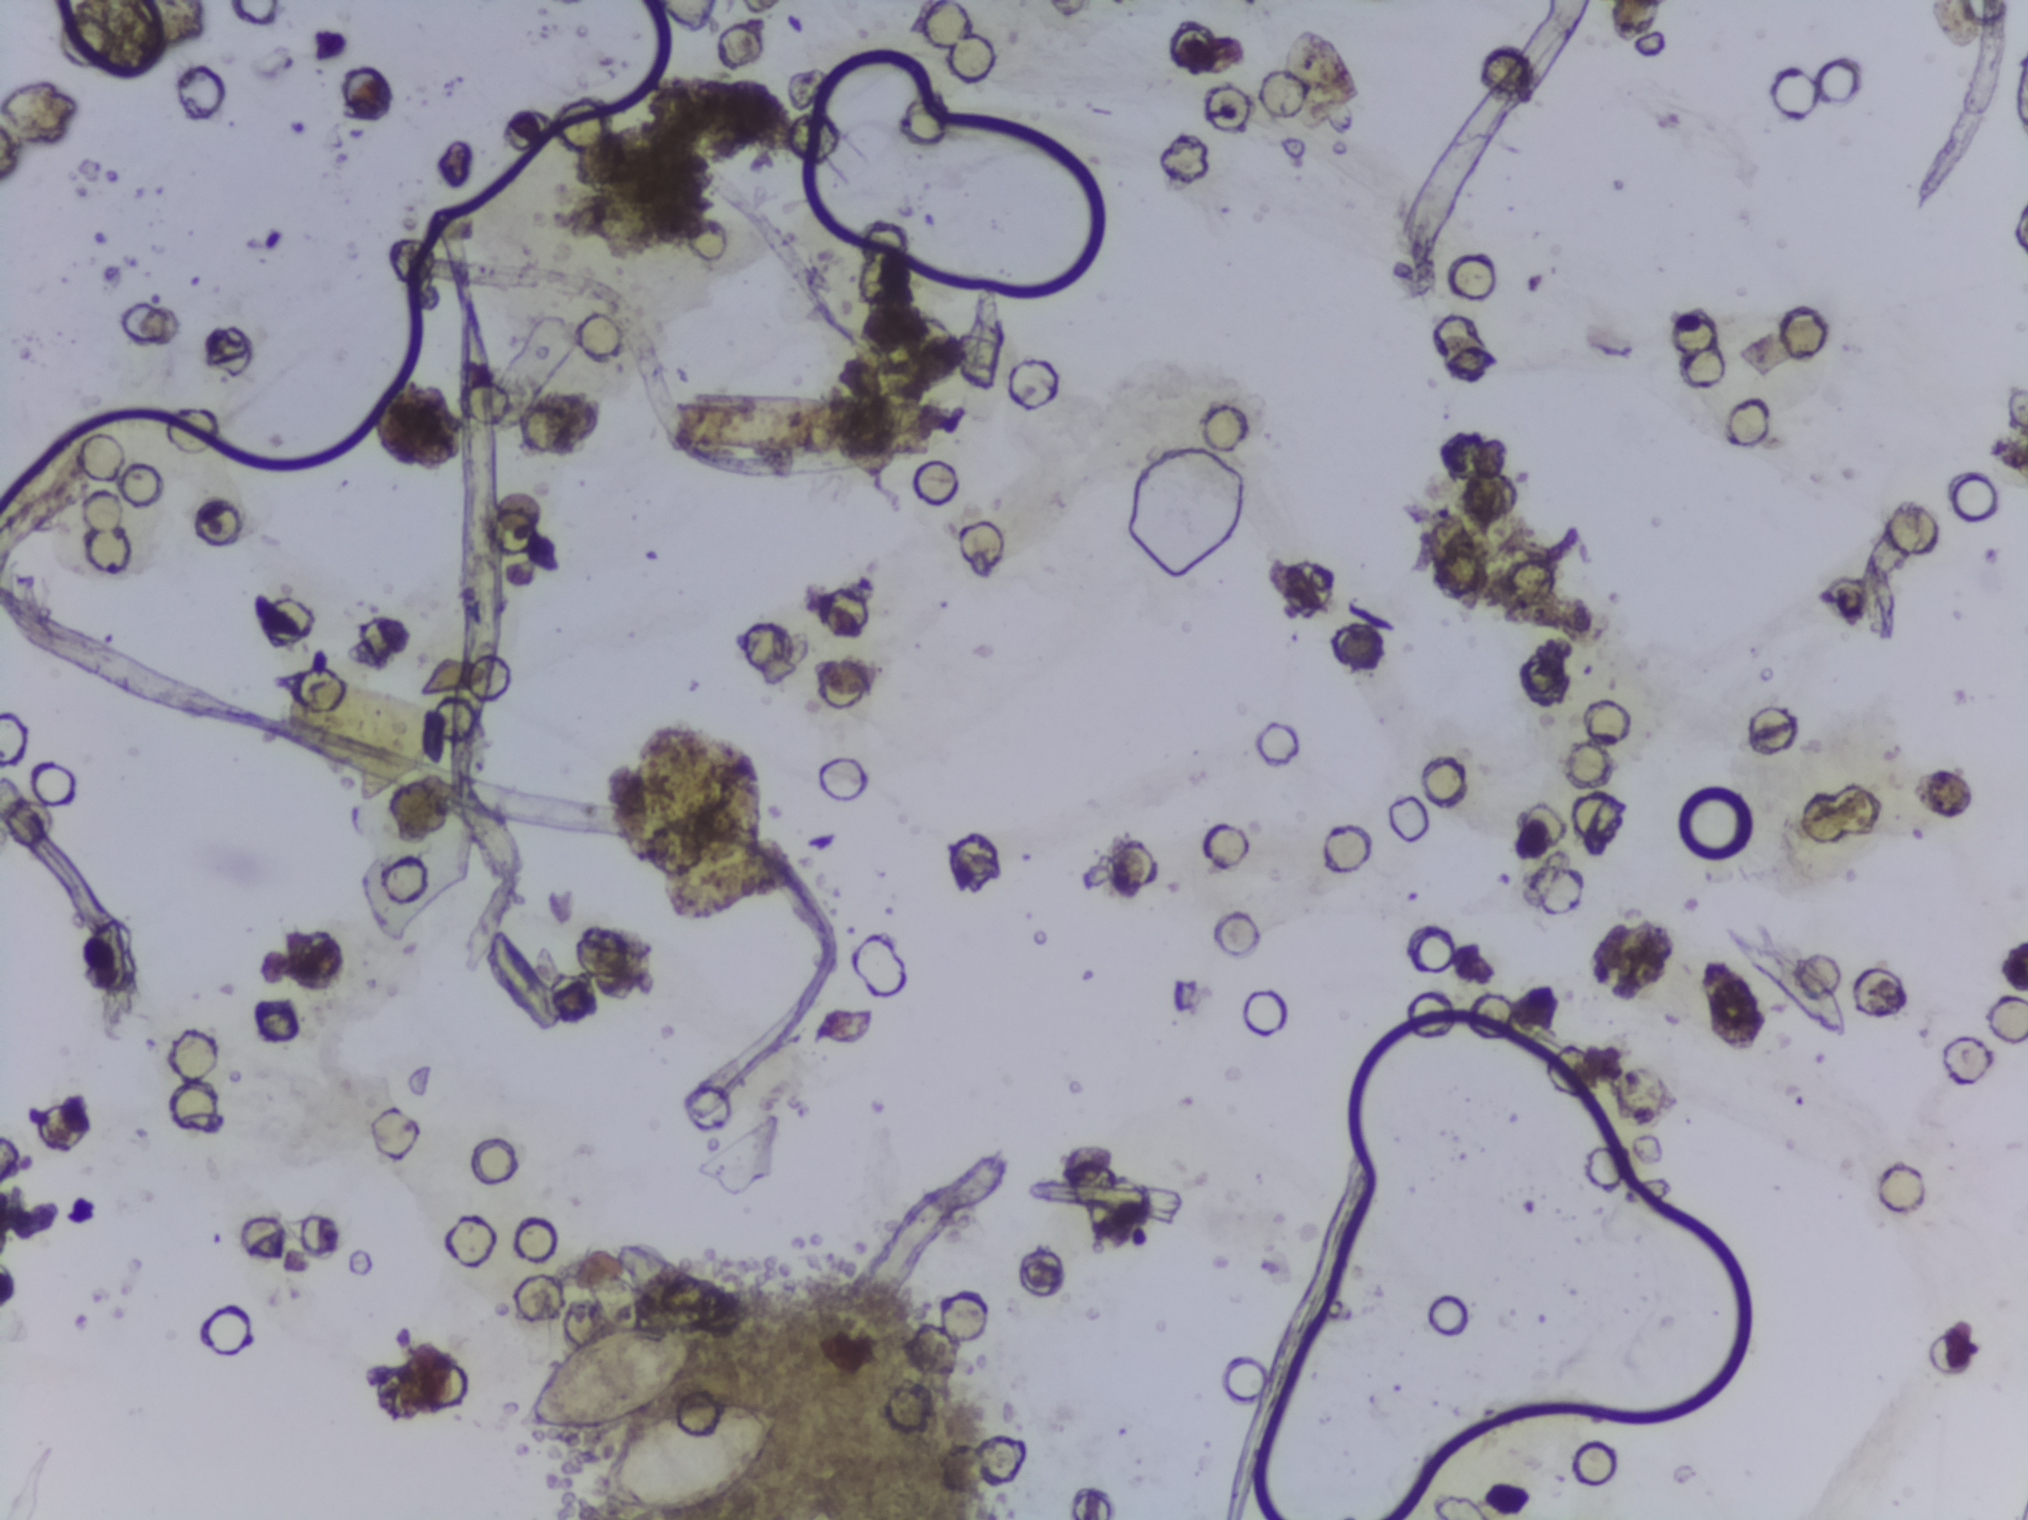
One field of view of a urine filter membrane, 4× objective, 2028 × 1520 pixels. The field of view is about 1.5 mm × 1.1 mm.
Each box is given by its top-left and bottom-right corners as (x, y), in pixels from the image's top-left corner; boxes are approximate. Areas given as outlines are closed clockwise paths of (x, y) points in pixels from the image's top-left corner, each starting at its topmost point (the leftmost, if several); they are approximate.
Schistosoma eggs are outlined in two areas of this image, listed from left to right: outline (584, 1248), (637, 1284), (642, 1328), (706, 1324), (705, 1340), (668, 1400), (642, 1418), (605, 1429), (528, 1433), (518, 1426), (519, 1411), (543, 1374), (575, 1340), (607, 1331), (586, 1299) and box top-left (586, 1396), bottom-right (786, 1514). A single outlined area may contain several eggs.